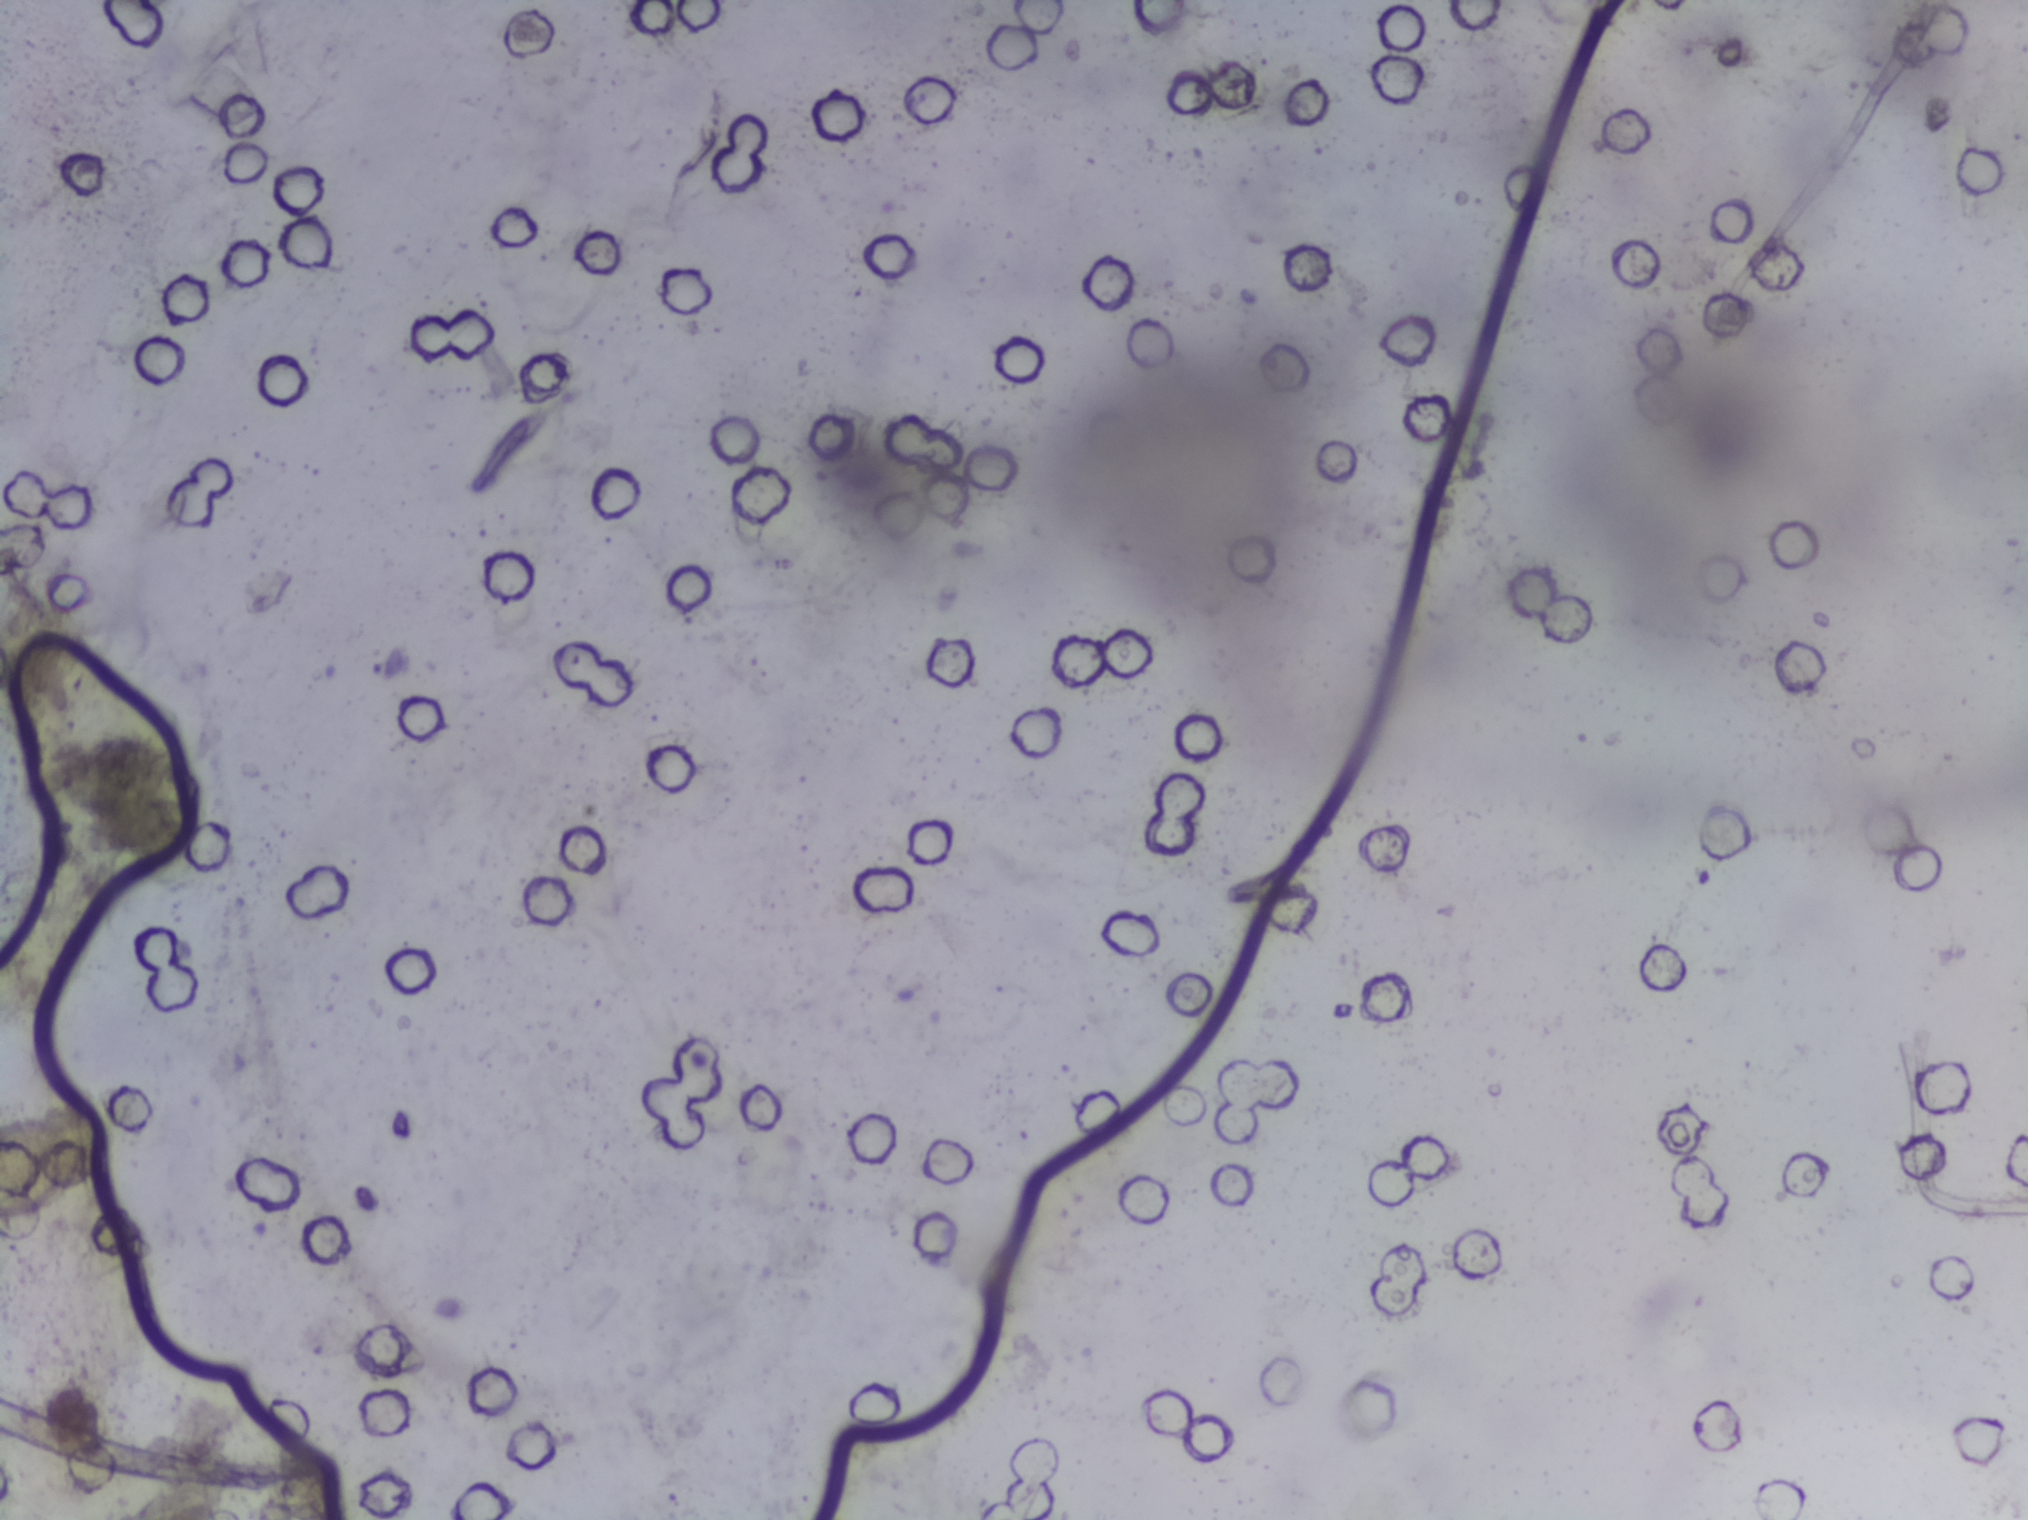
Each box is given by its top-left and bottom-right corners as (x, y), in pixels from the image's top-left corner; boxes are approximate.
The expert annotation marks no Schistosoma egg in this field of view.
Urine filter membrane photographed through a 4× microscope objective.